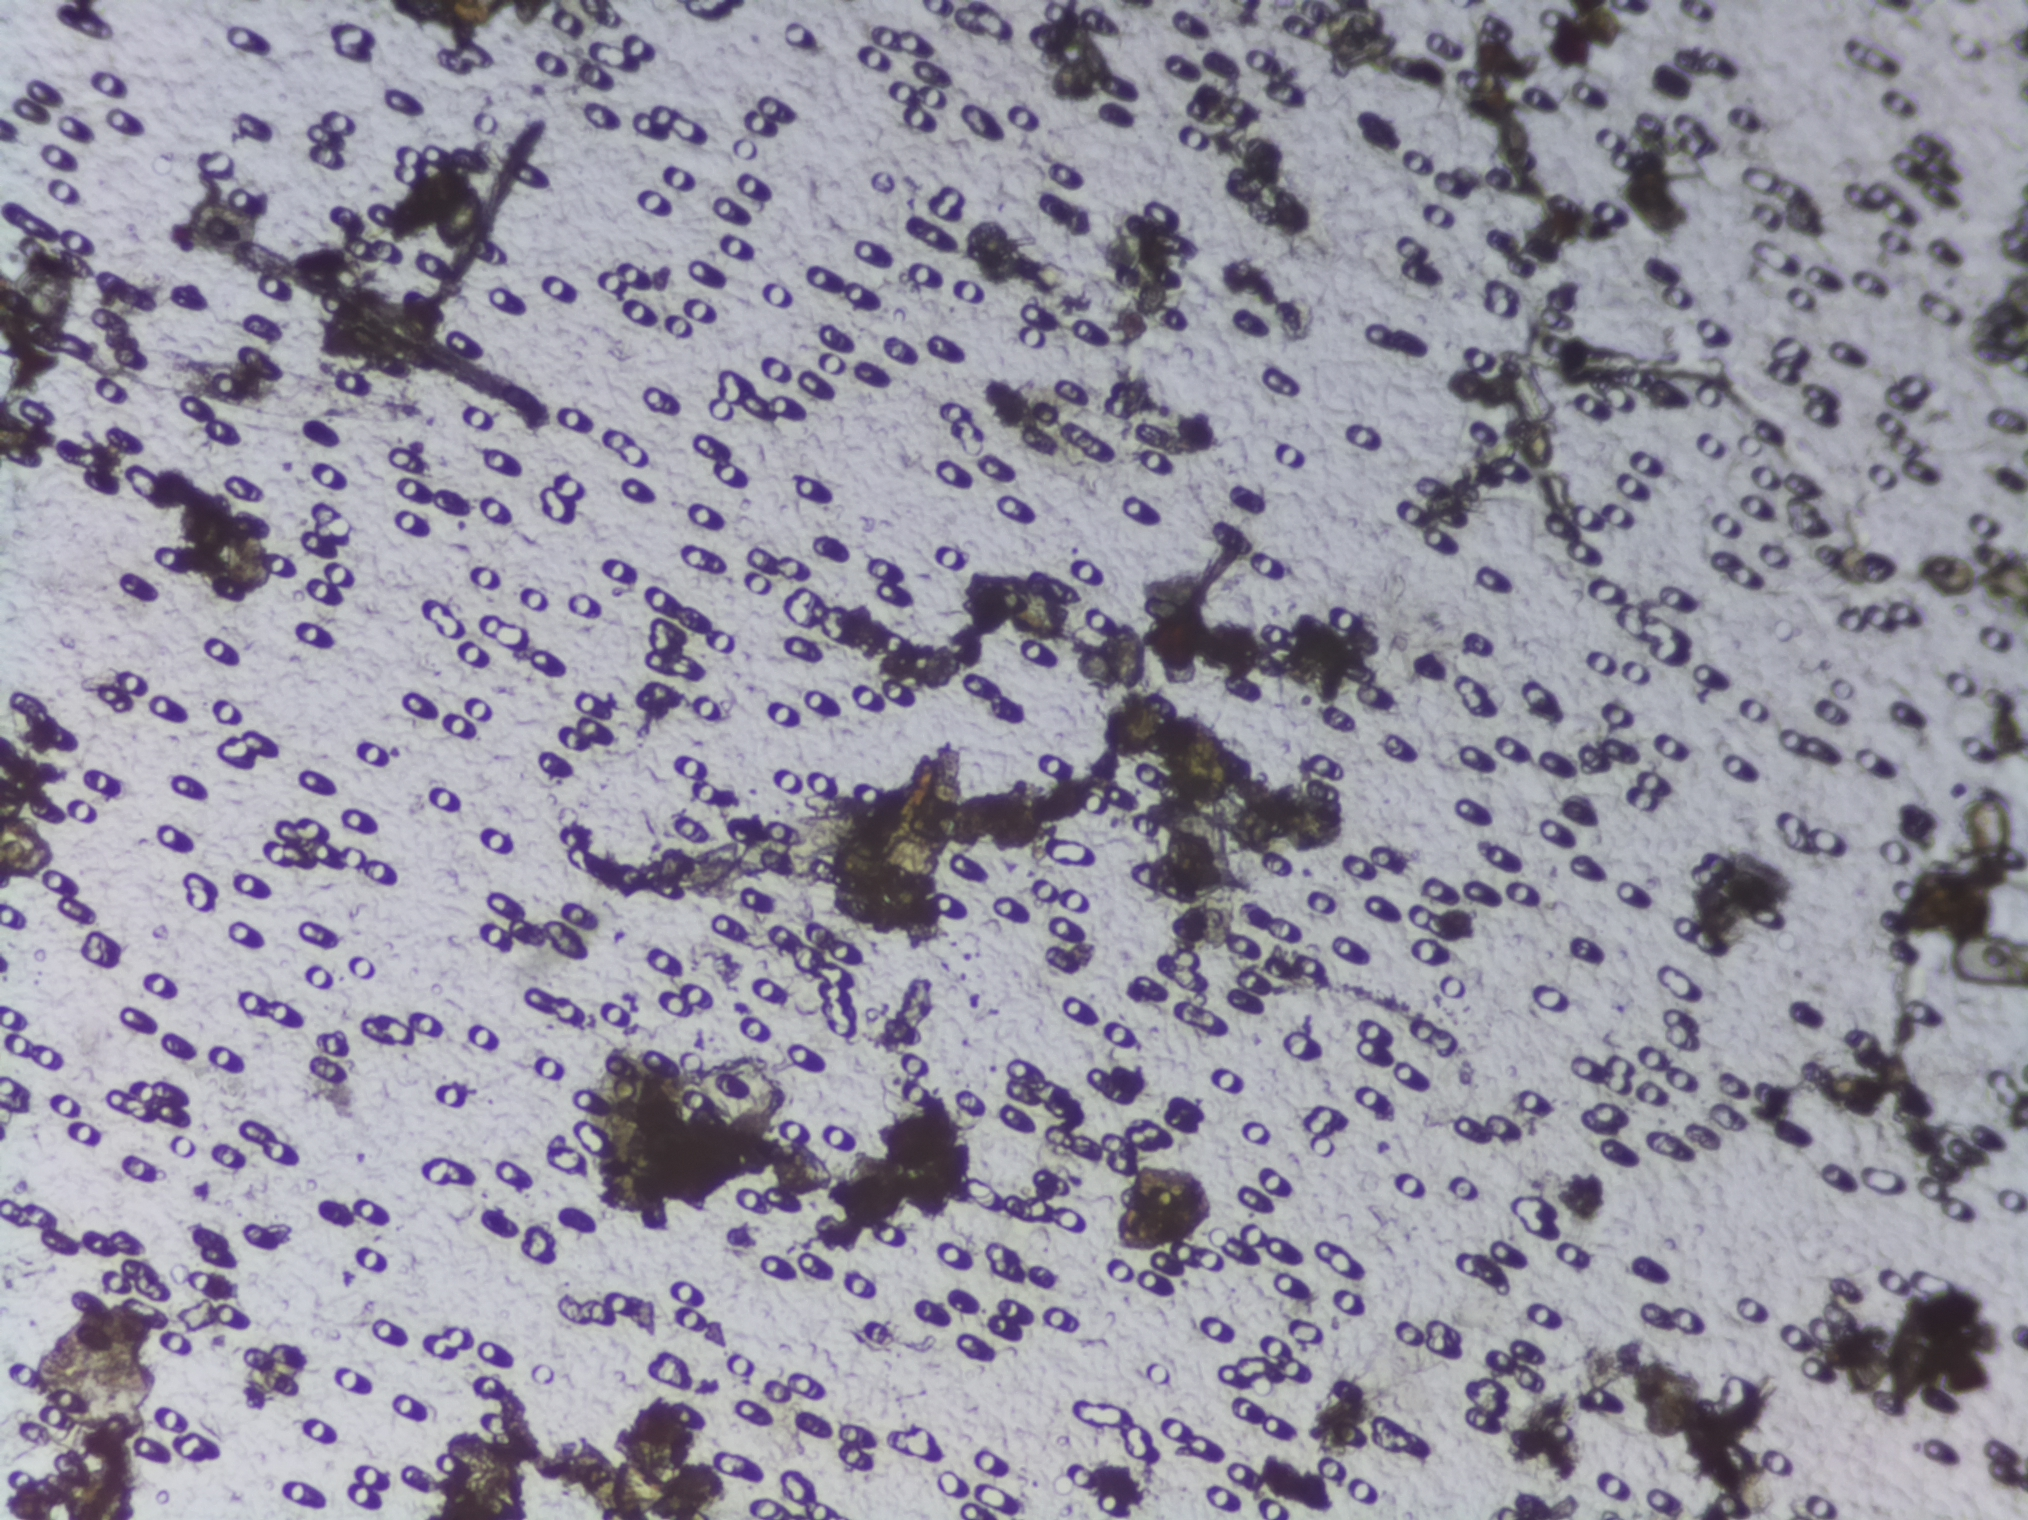
Microscope photograph (4× objective) of a membrane that a urine sample was filtered through. The image covers about 1.5 × 1.1 mm of the membrane.
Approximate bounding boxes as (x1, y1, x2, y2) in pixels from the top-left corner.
Schistosoma eggs: none outlined.